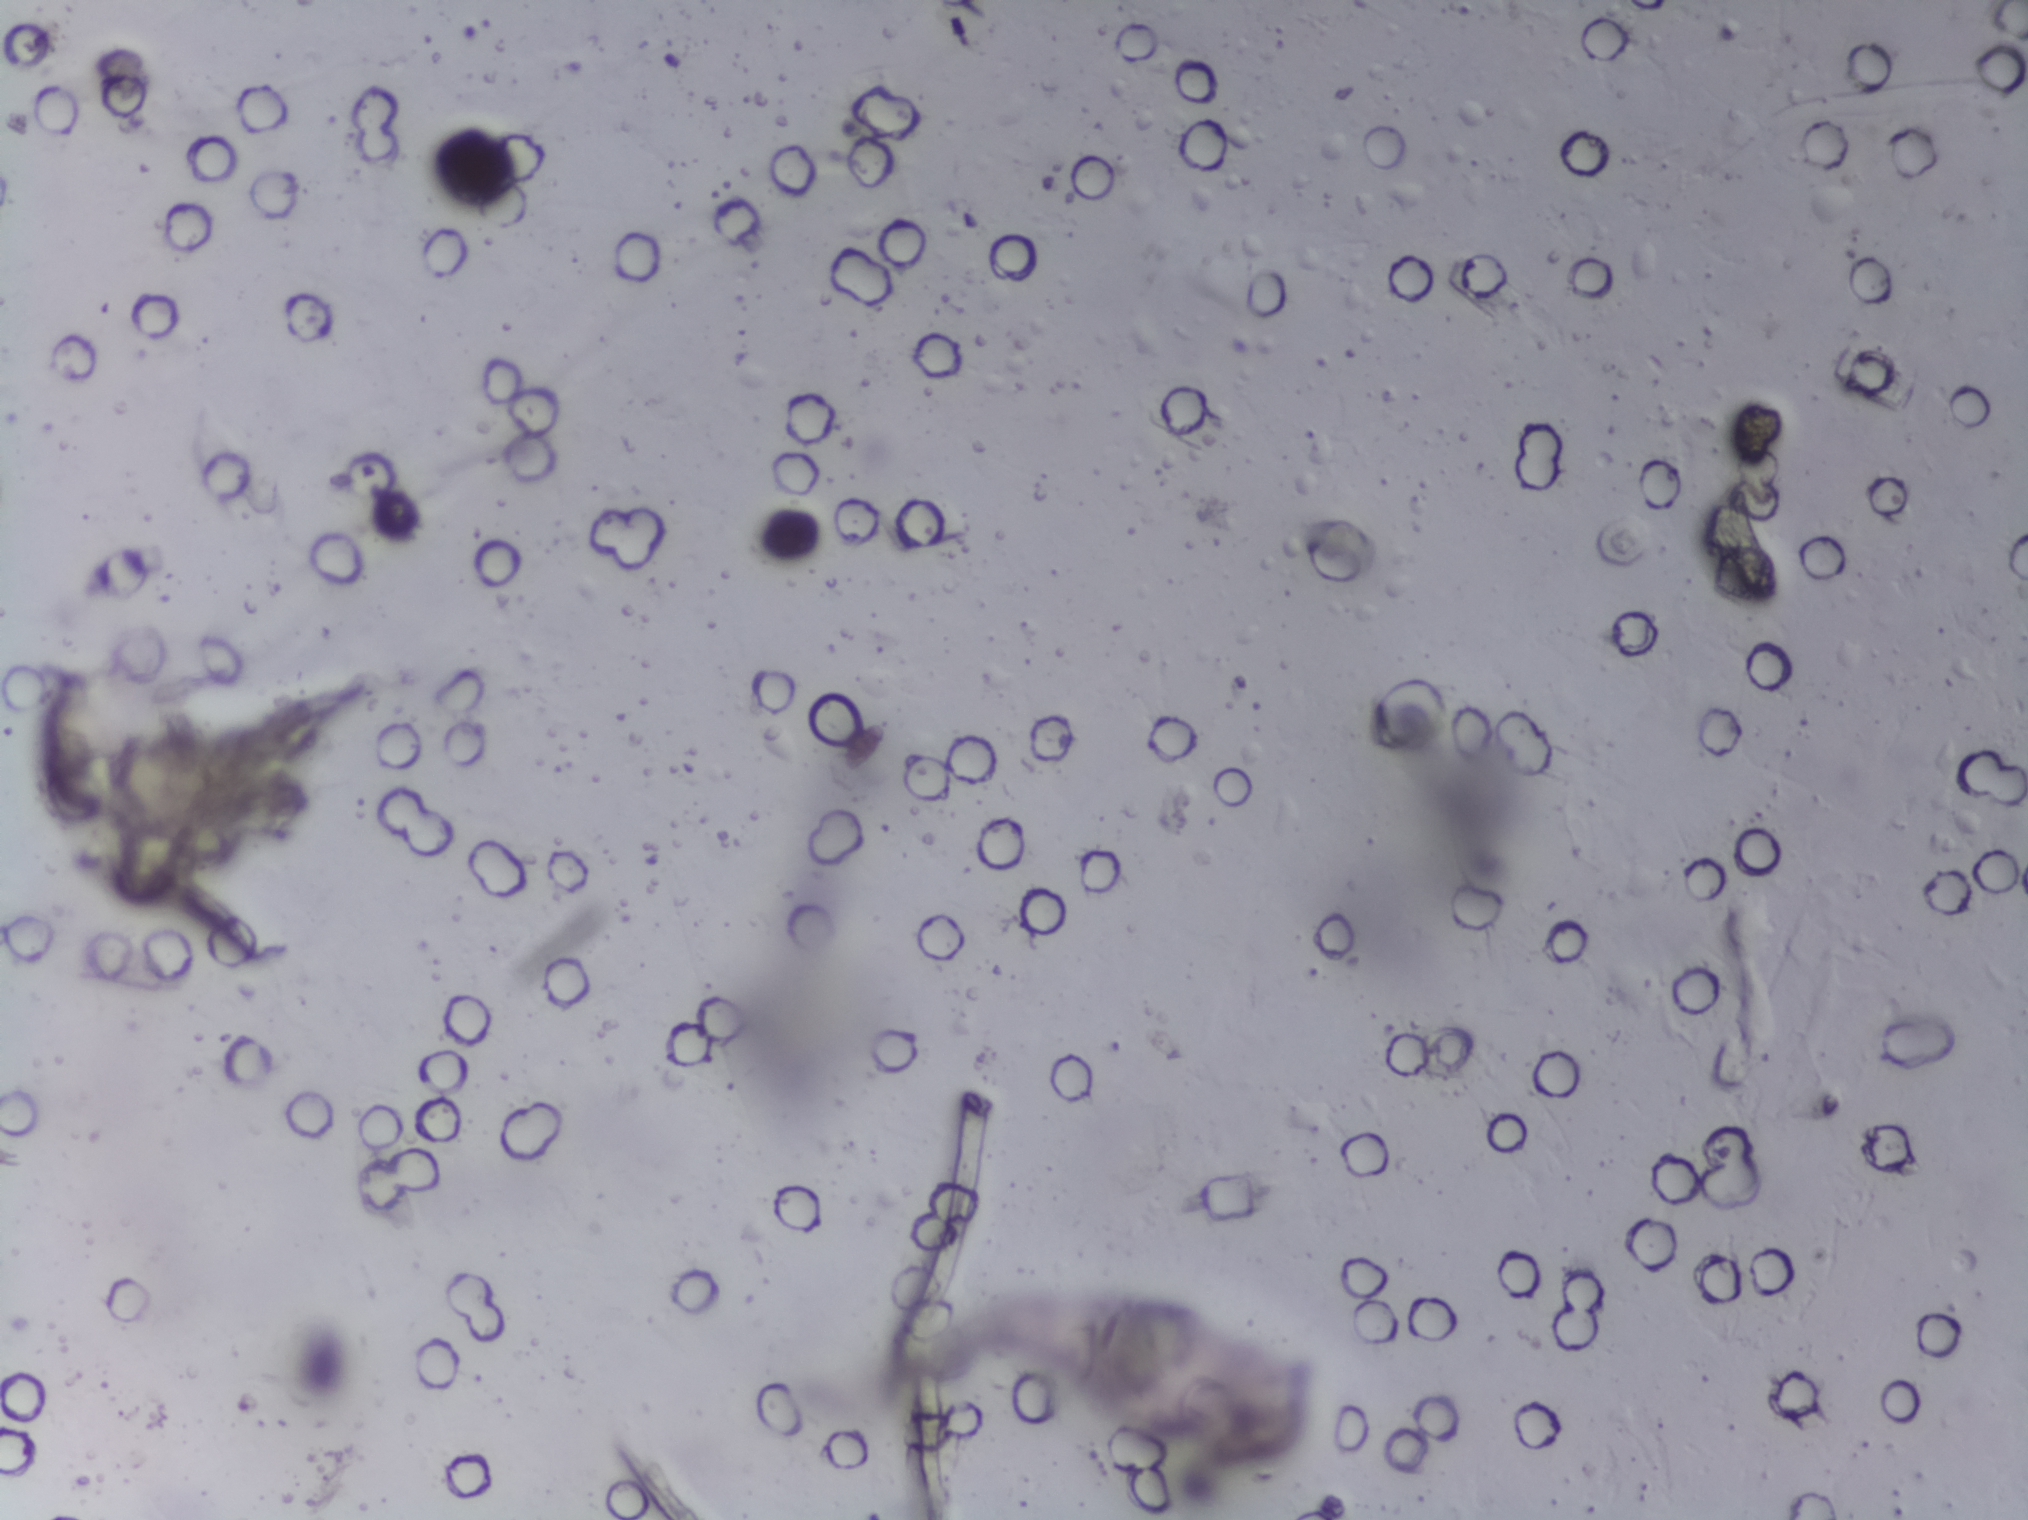
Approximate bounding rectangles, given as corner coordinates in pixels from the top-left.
No Schistosoma egg is outlined in this image's expert annotation.
Urine filter membrane photographed through a 4× microscope objective.